Photomicrograph of a urine filtration membrane, 4× objective. Field of view: about 1.5 mm wide and 1.1 mm high.
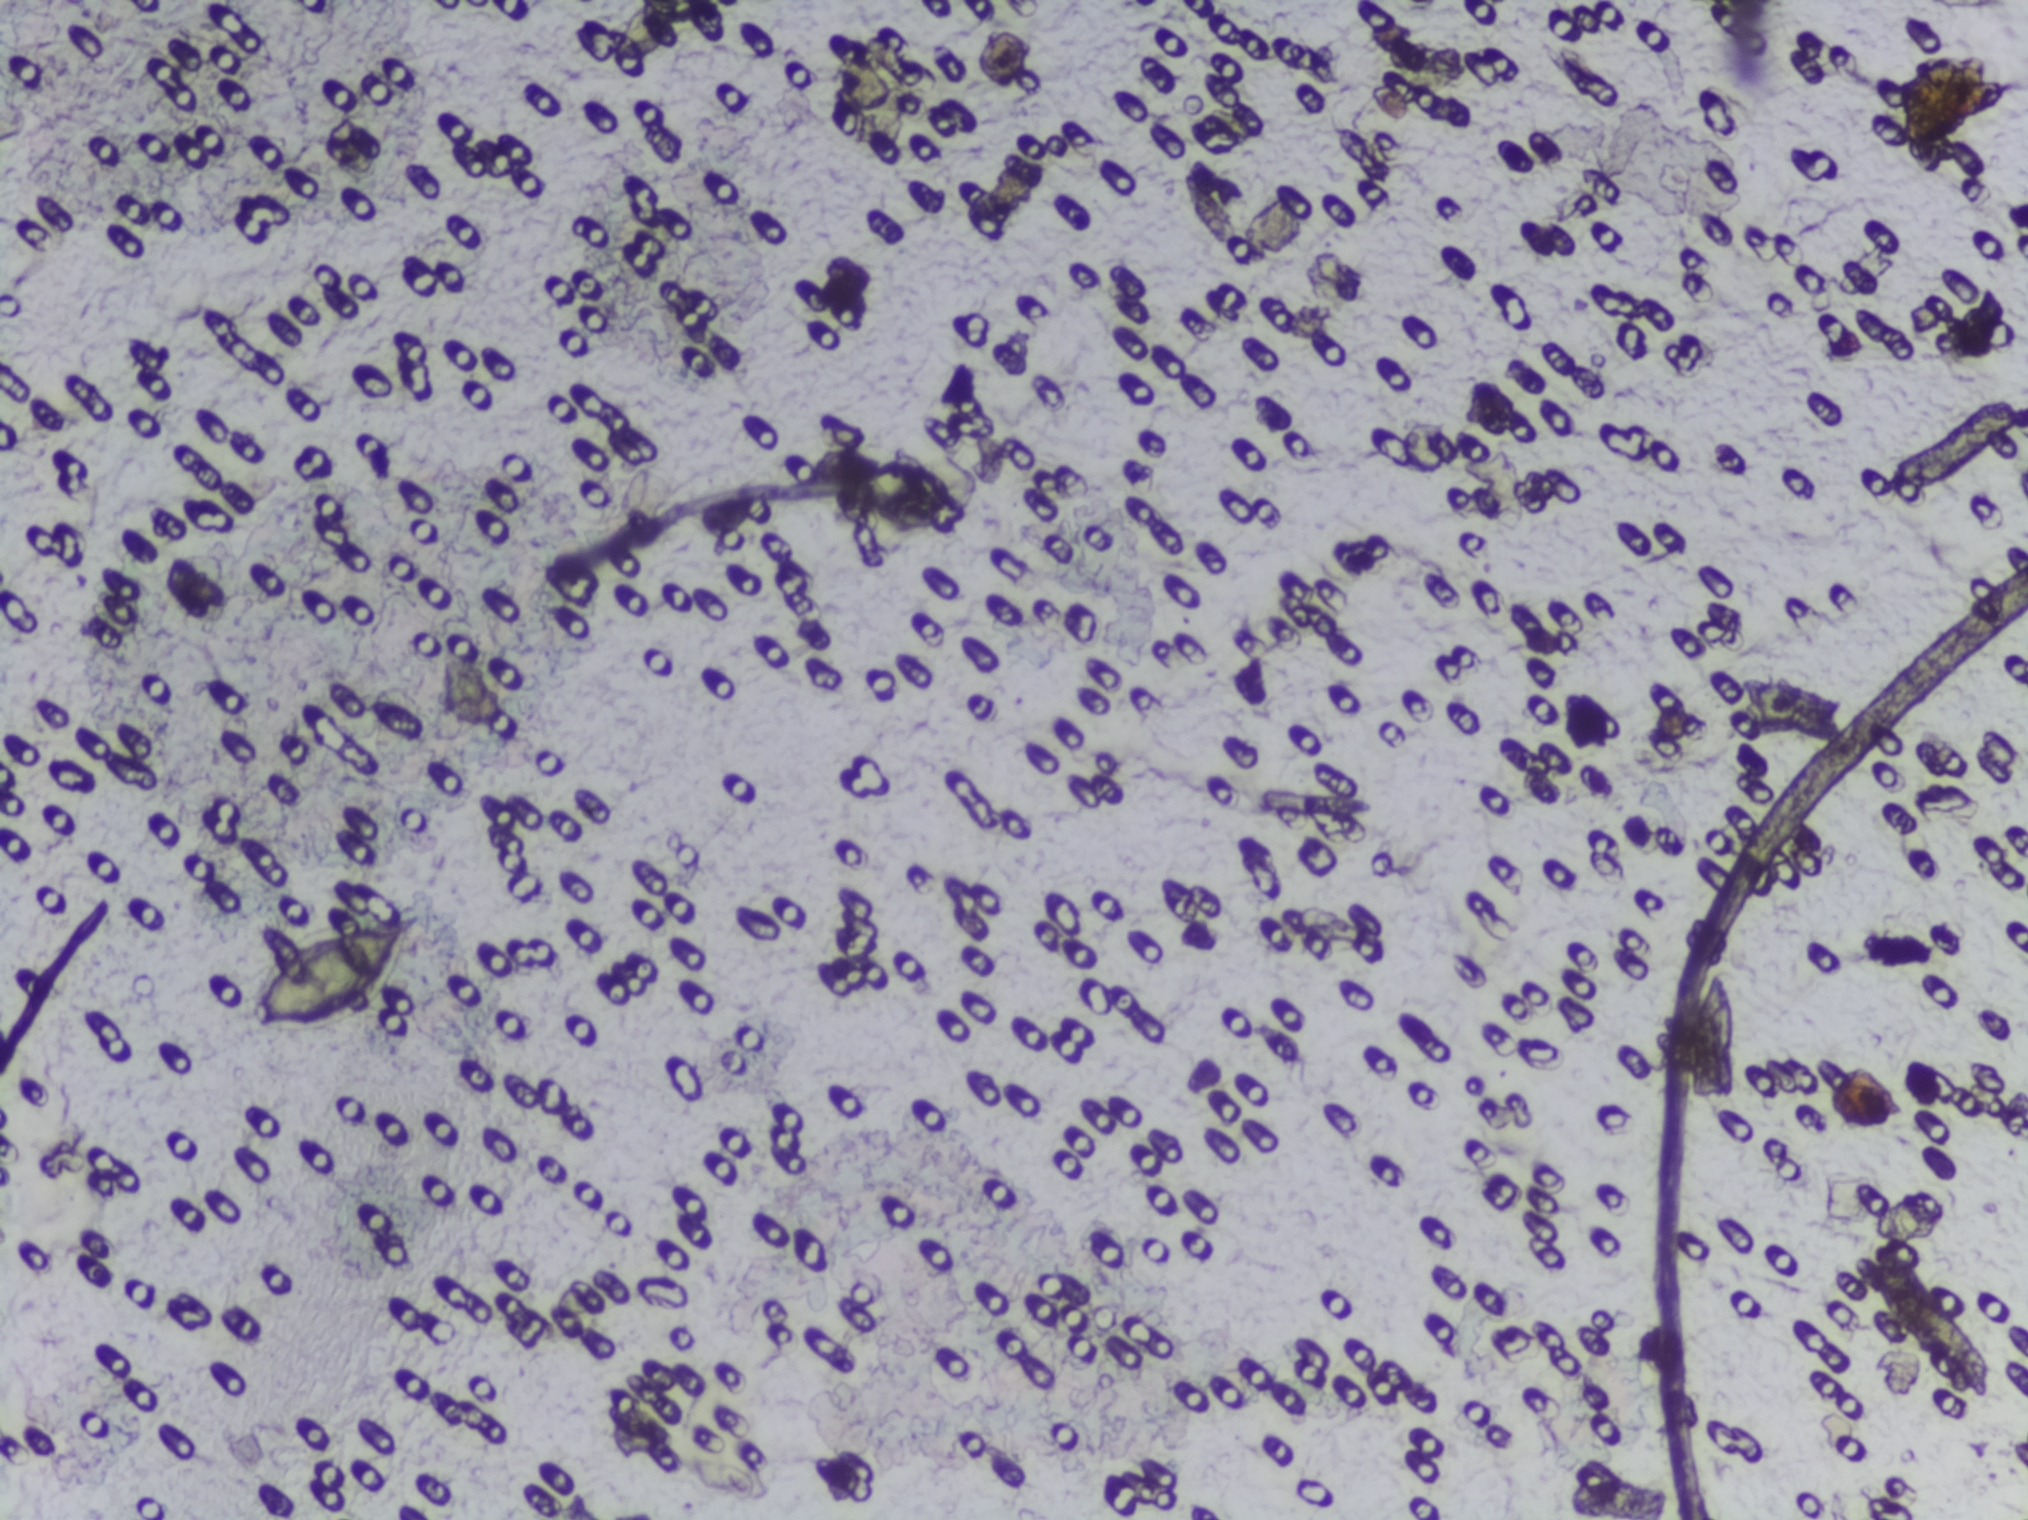
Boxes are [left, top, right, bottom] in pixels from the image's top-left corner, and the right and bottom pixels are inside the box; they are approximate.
{"schistosoma_egg_areas_xyxy_px": [[237, 908, 441, 1044]]}
Eggs that touch can end up inside the same outlined area.